One field of view of a urine filter membrane, 4× objective, 2028 × 1520 pixels. Field of view: about 1.5 mm wide and 1.1 mm high.
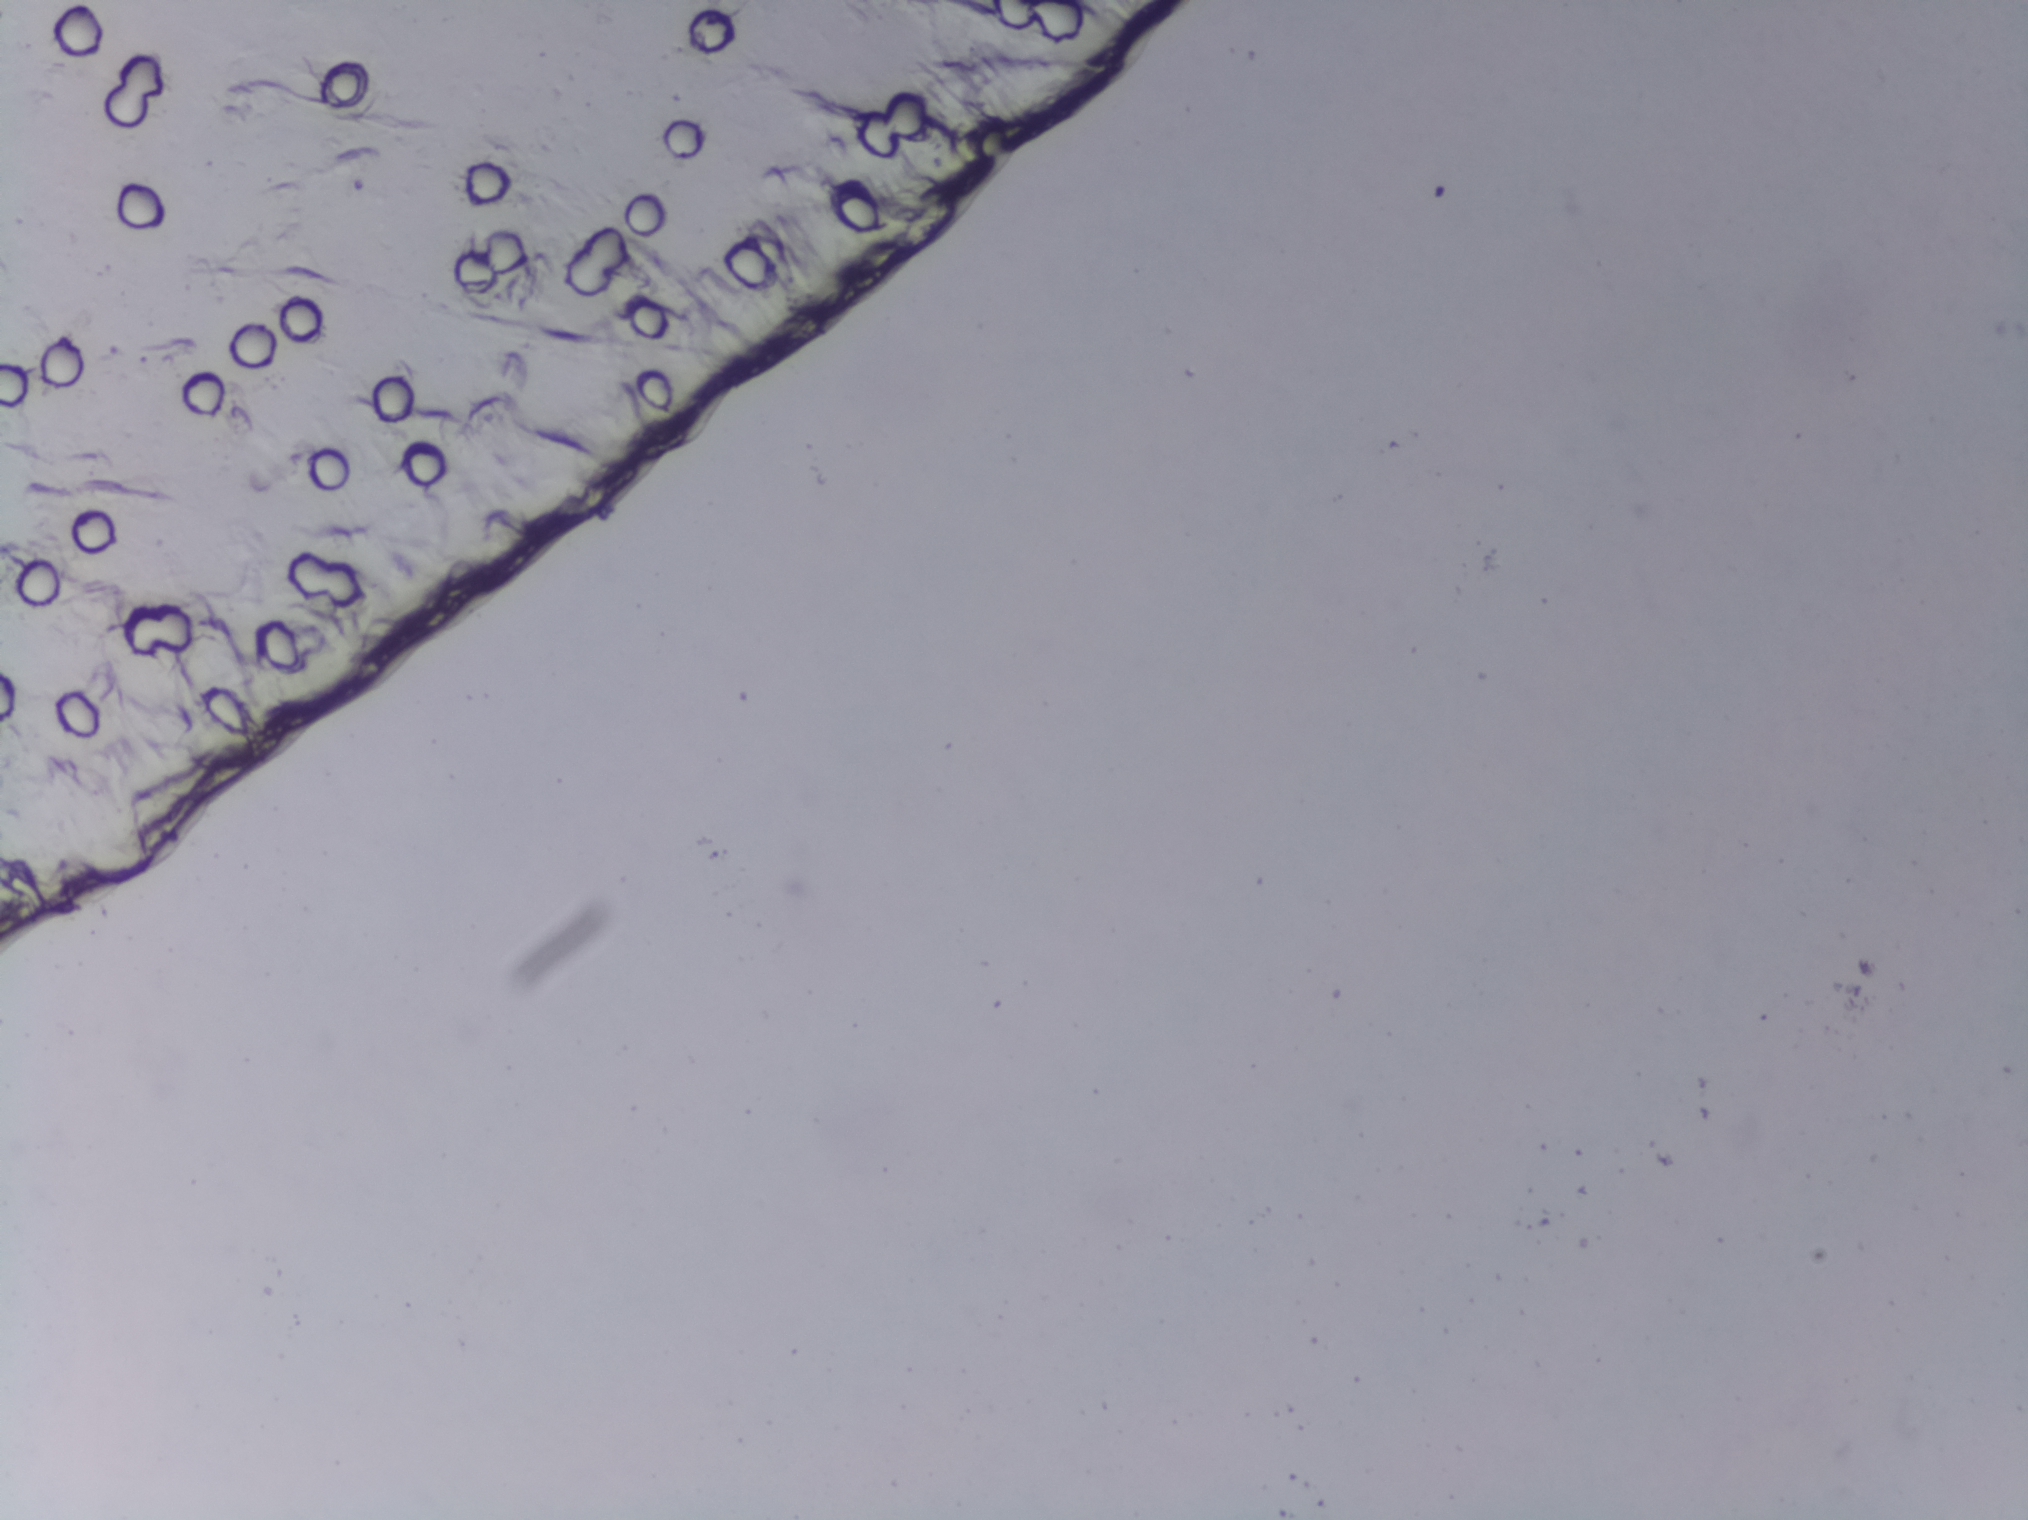
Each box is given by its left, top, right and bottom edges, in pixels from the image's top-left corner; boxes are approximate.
No Schistosoma egg is outlined in this image's expert annotation.